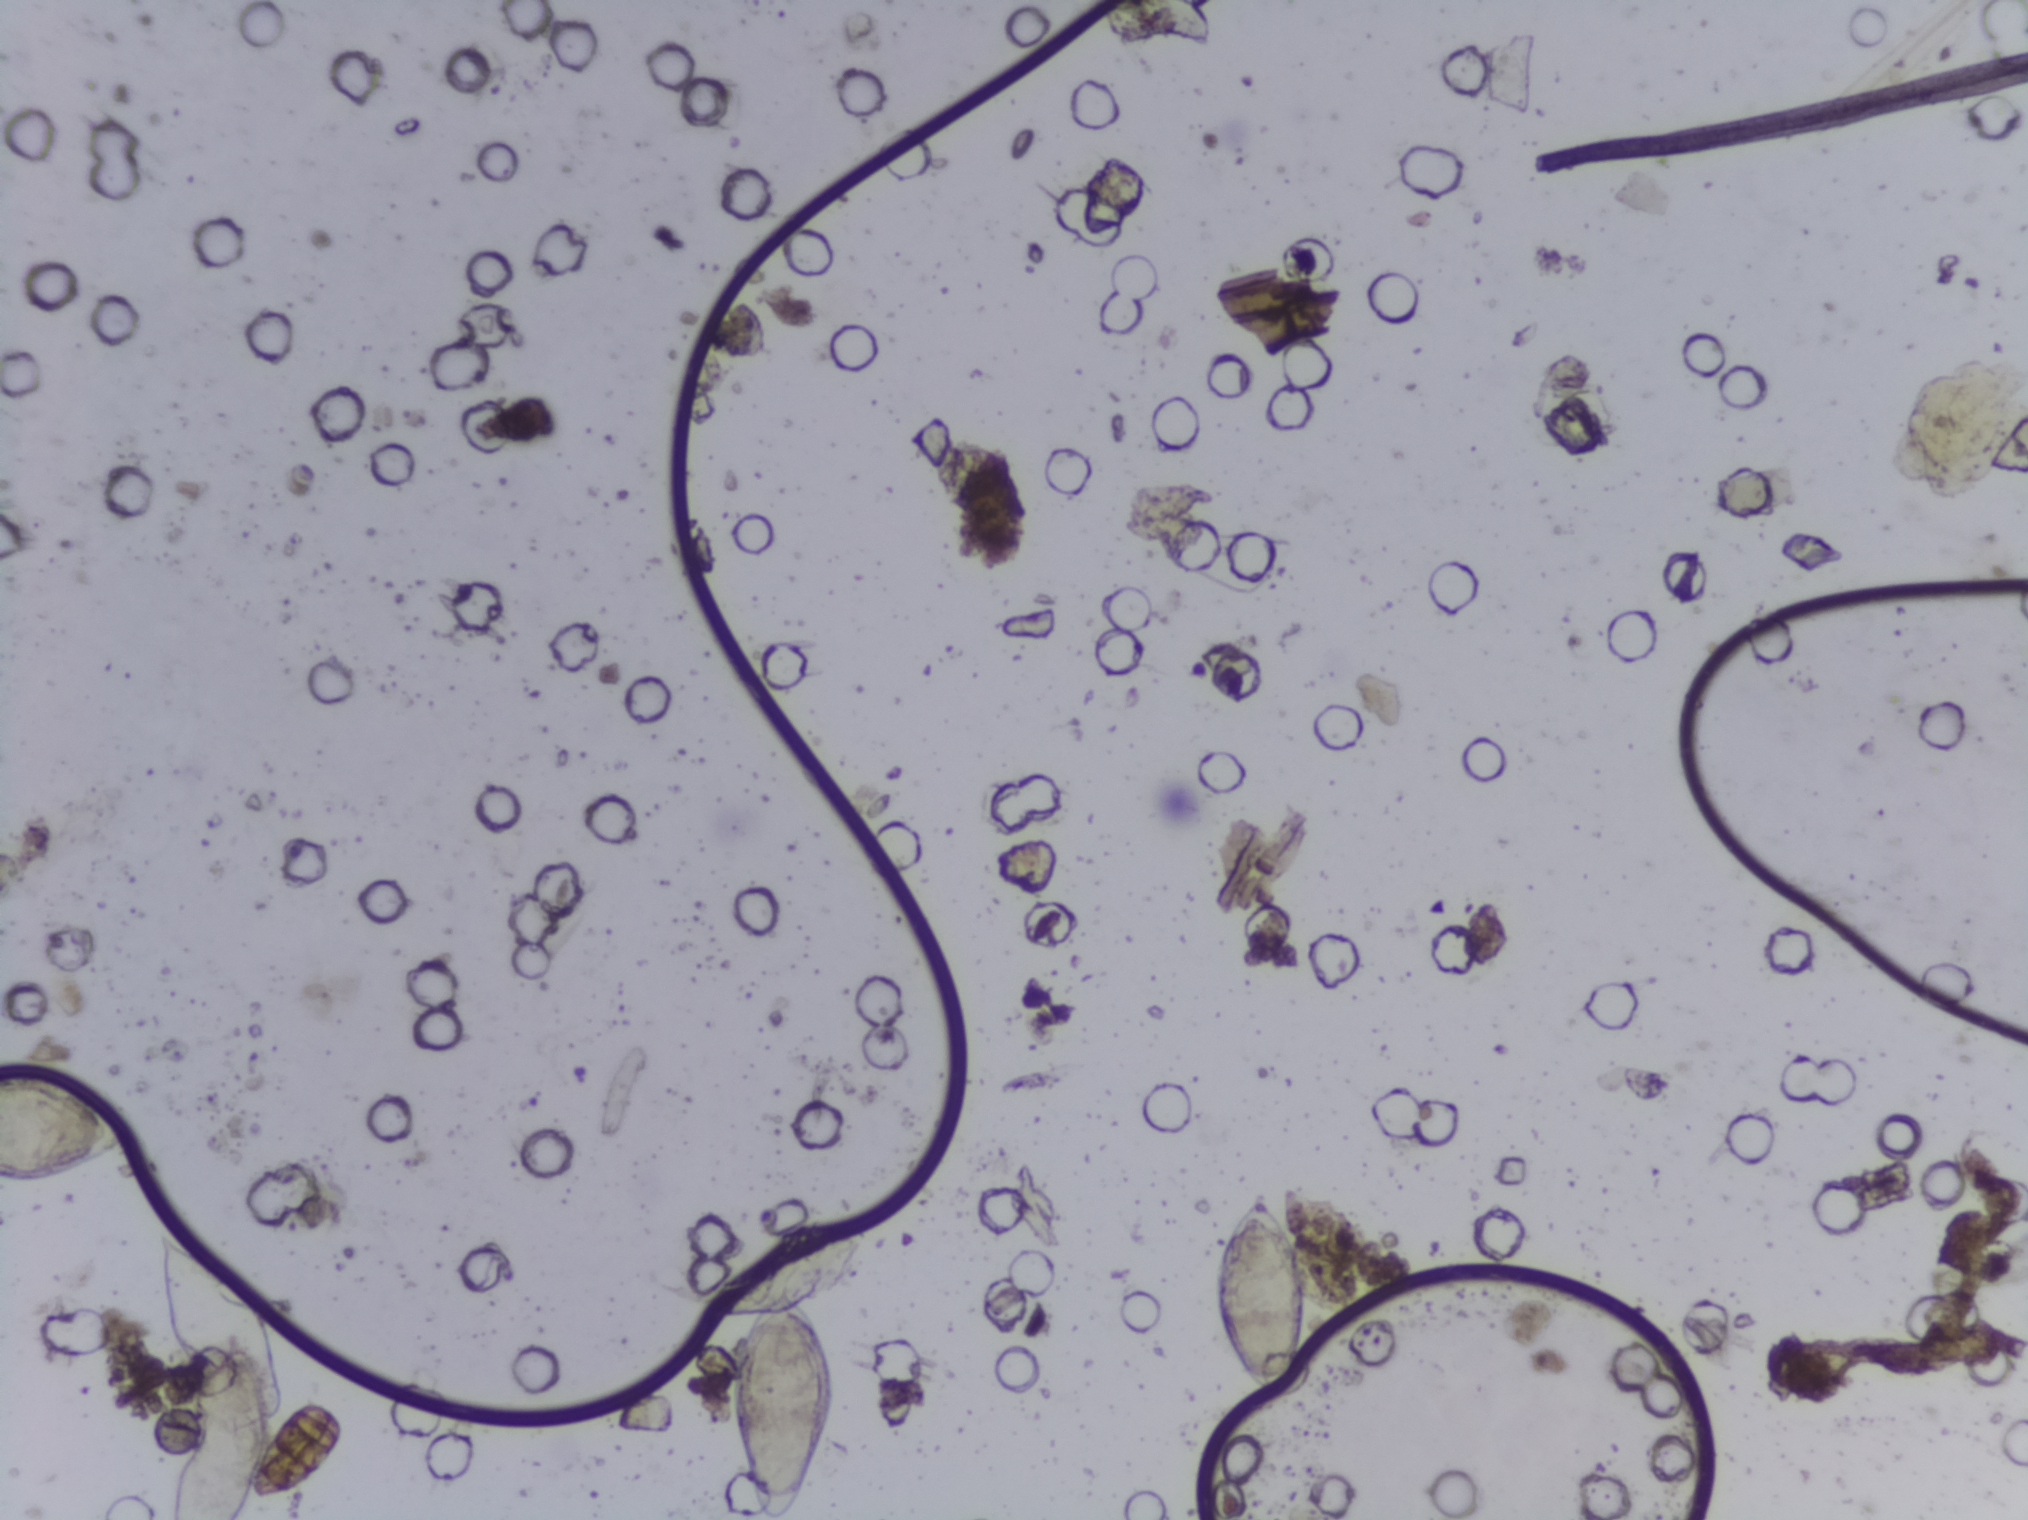
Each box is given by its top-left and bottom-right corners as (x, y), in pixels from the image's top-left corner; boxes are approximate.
Outlined Schistosoma egg areas, left to right:
1. top-left (0, 1069), bottom-right (127, 1183) (reaching the left edge of the frame)
2. top-left (157, 1230), bottom-right (285, 1420)
3. top-left (706, 1218), bottom-right (870, 1519) (reaching the bottom edge of the frame)
4. top-left (1213, 1191), bottom-right (1307, 1405)
A single outlined area may contain several eggs.
Photograph from an automated digital microscope: urine filter membrane, 4× objective. The image covers about 1.5 × 1.1 mm of the membrane.